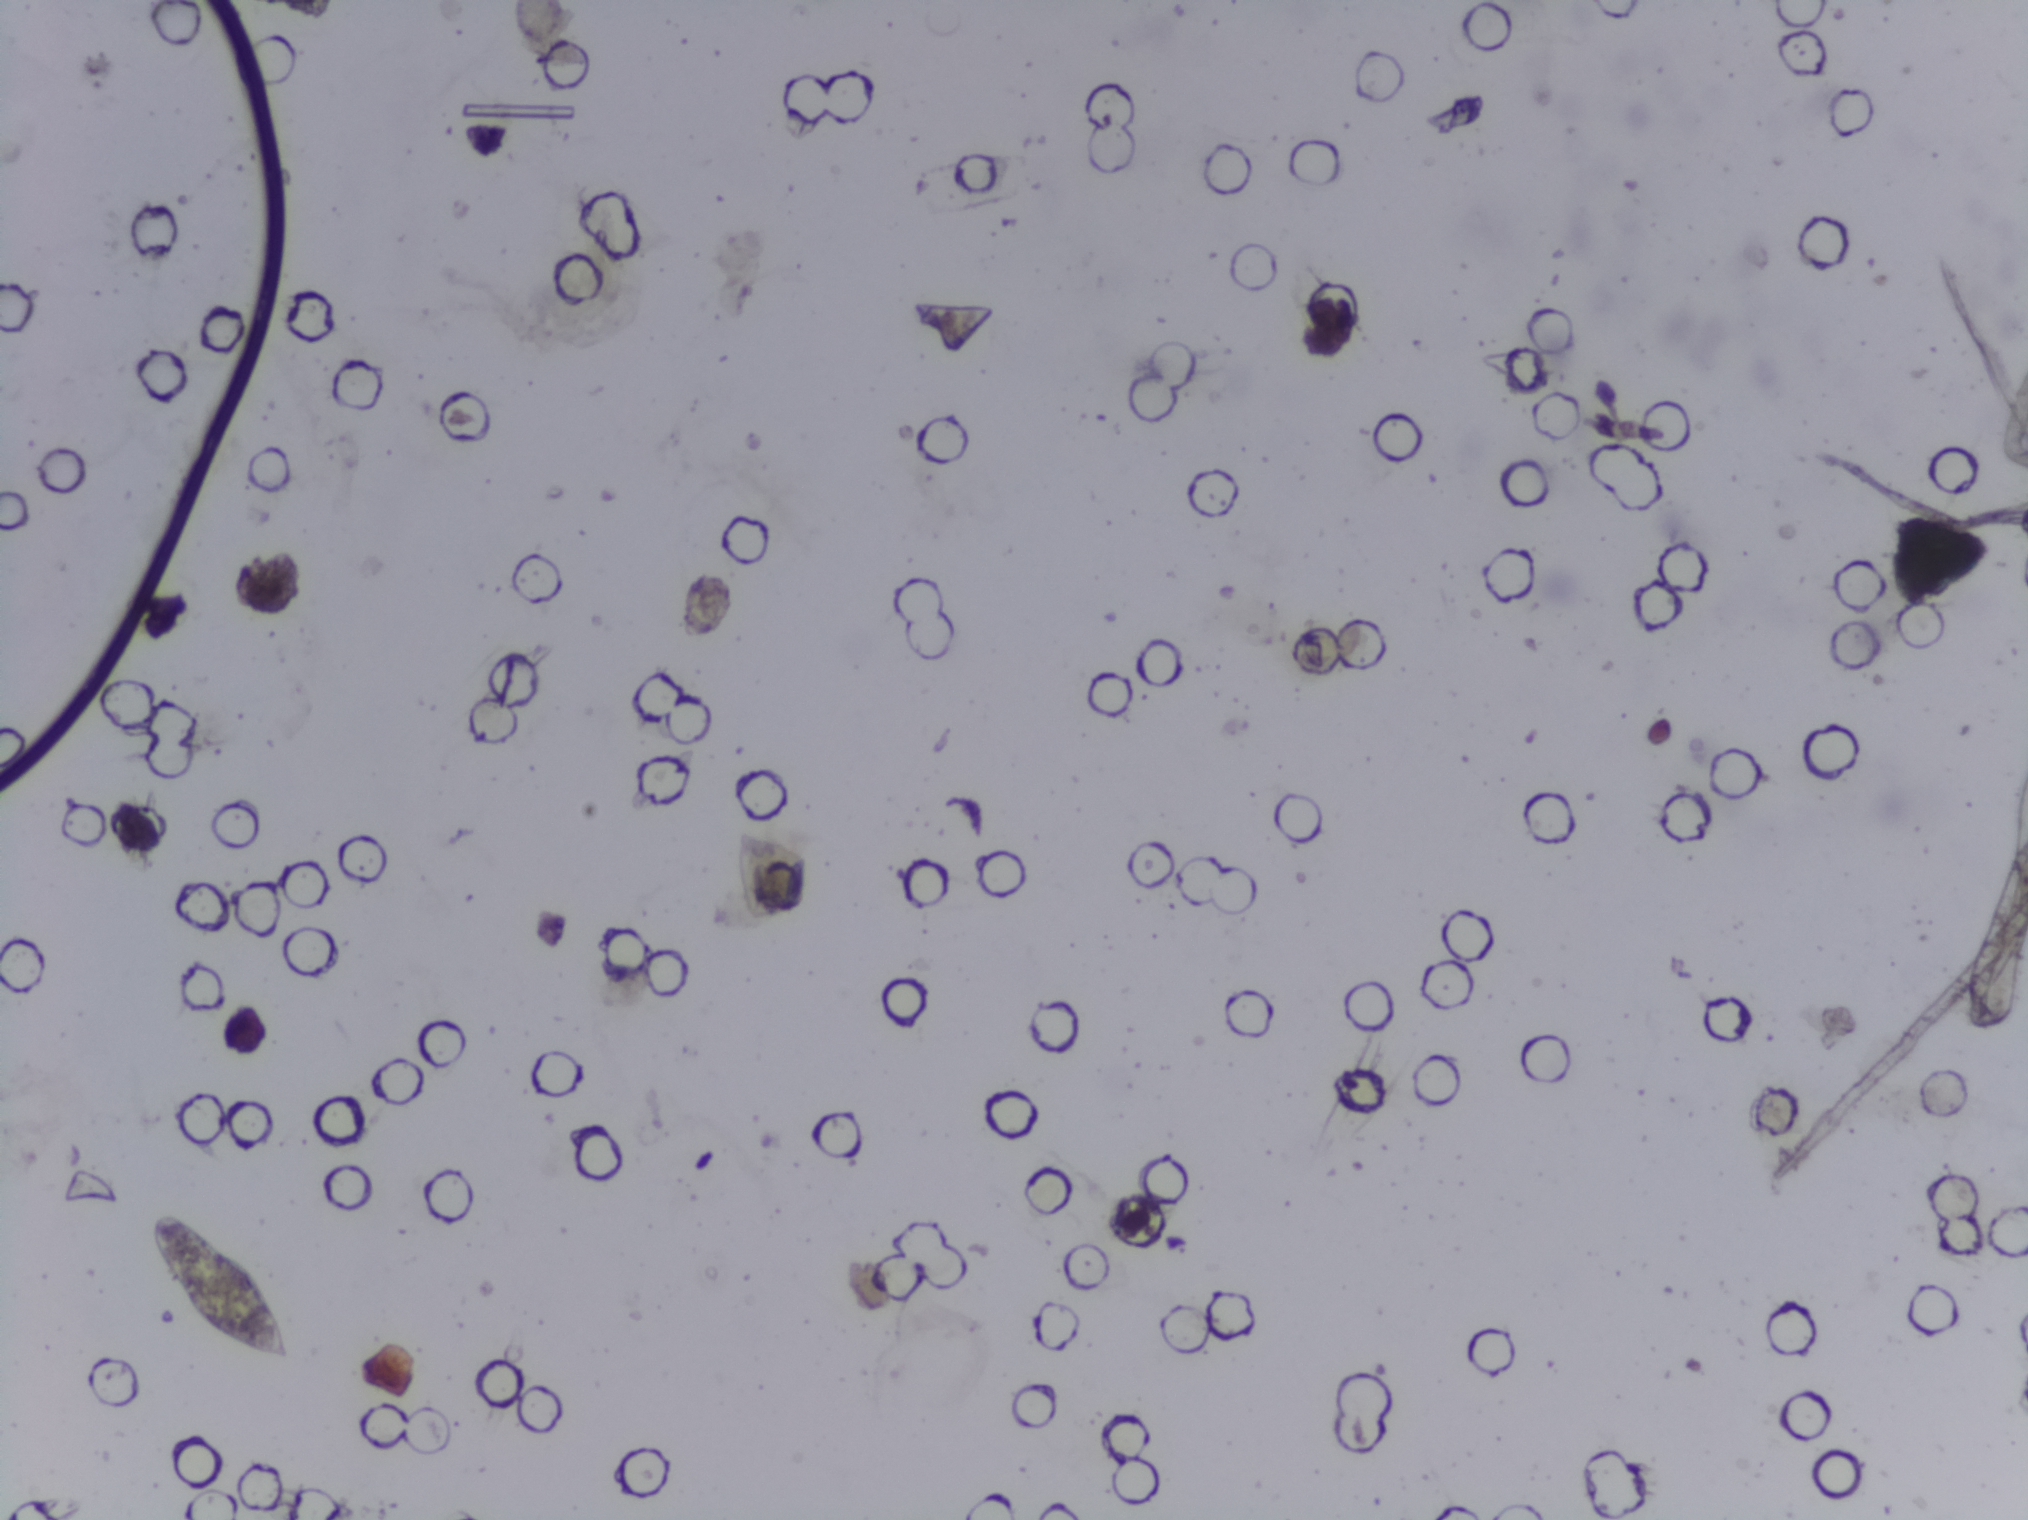
Urine filter membrane photographed through a 4× microscope objective. Field of view: about 1.5 mm wide and 1.1 mm high.
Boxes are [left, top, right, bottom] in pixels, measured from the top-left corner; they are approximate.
One area of this image is outlined as Schistosoma eggs: [153, 1211, 291, 1361]. About 0.4% of the image's pixels are marked (the marked pixels themselves, not the box around them). A single outlined area may contain several eggs. A marked egg may occasionally be S. mansoni rather than S. haematobium.